Photomicrograph of a urine filtration membrane, 4× objective.
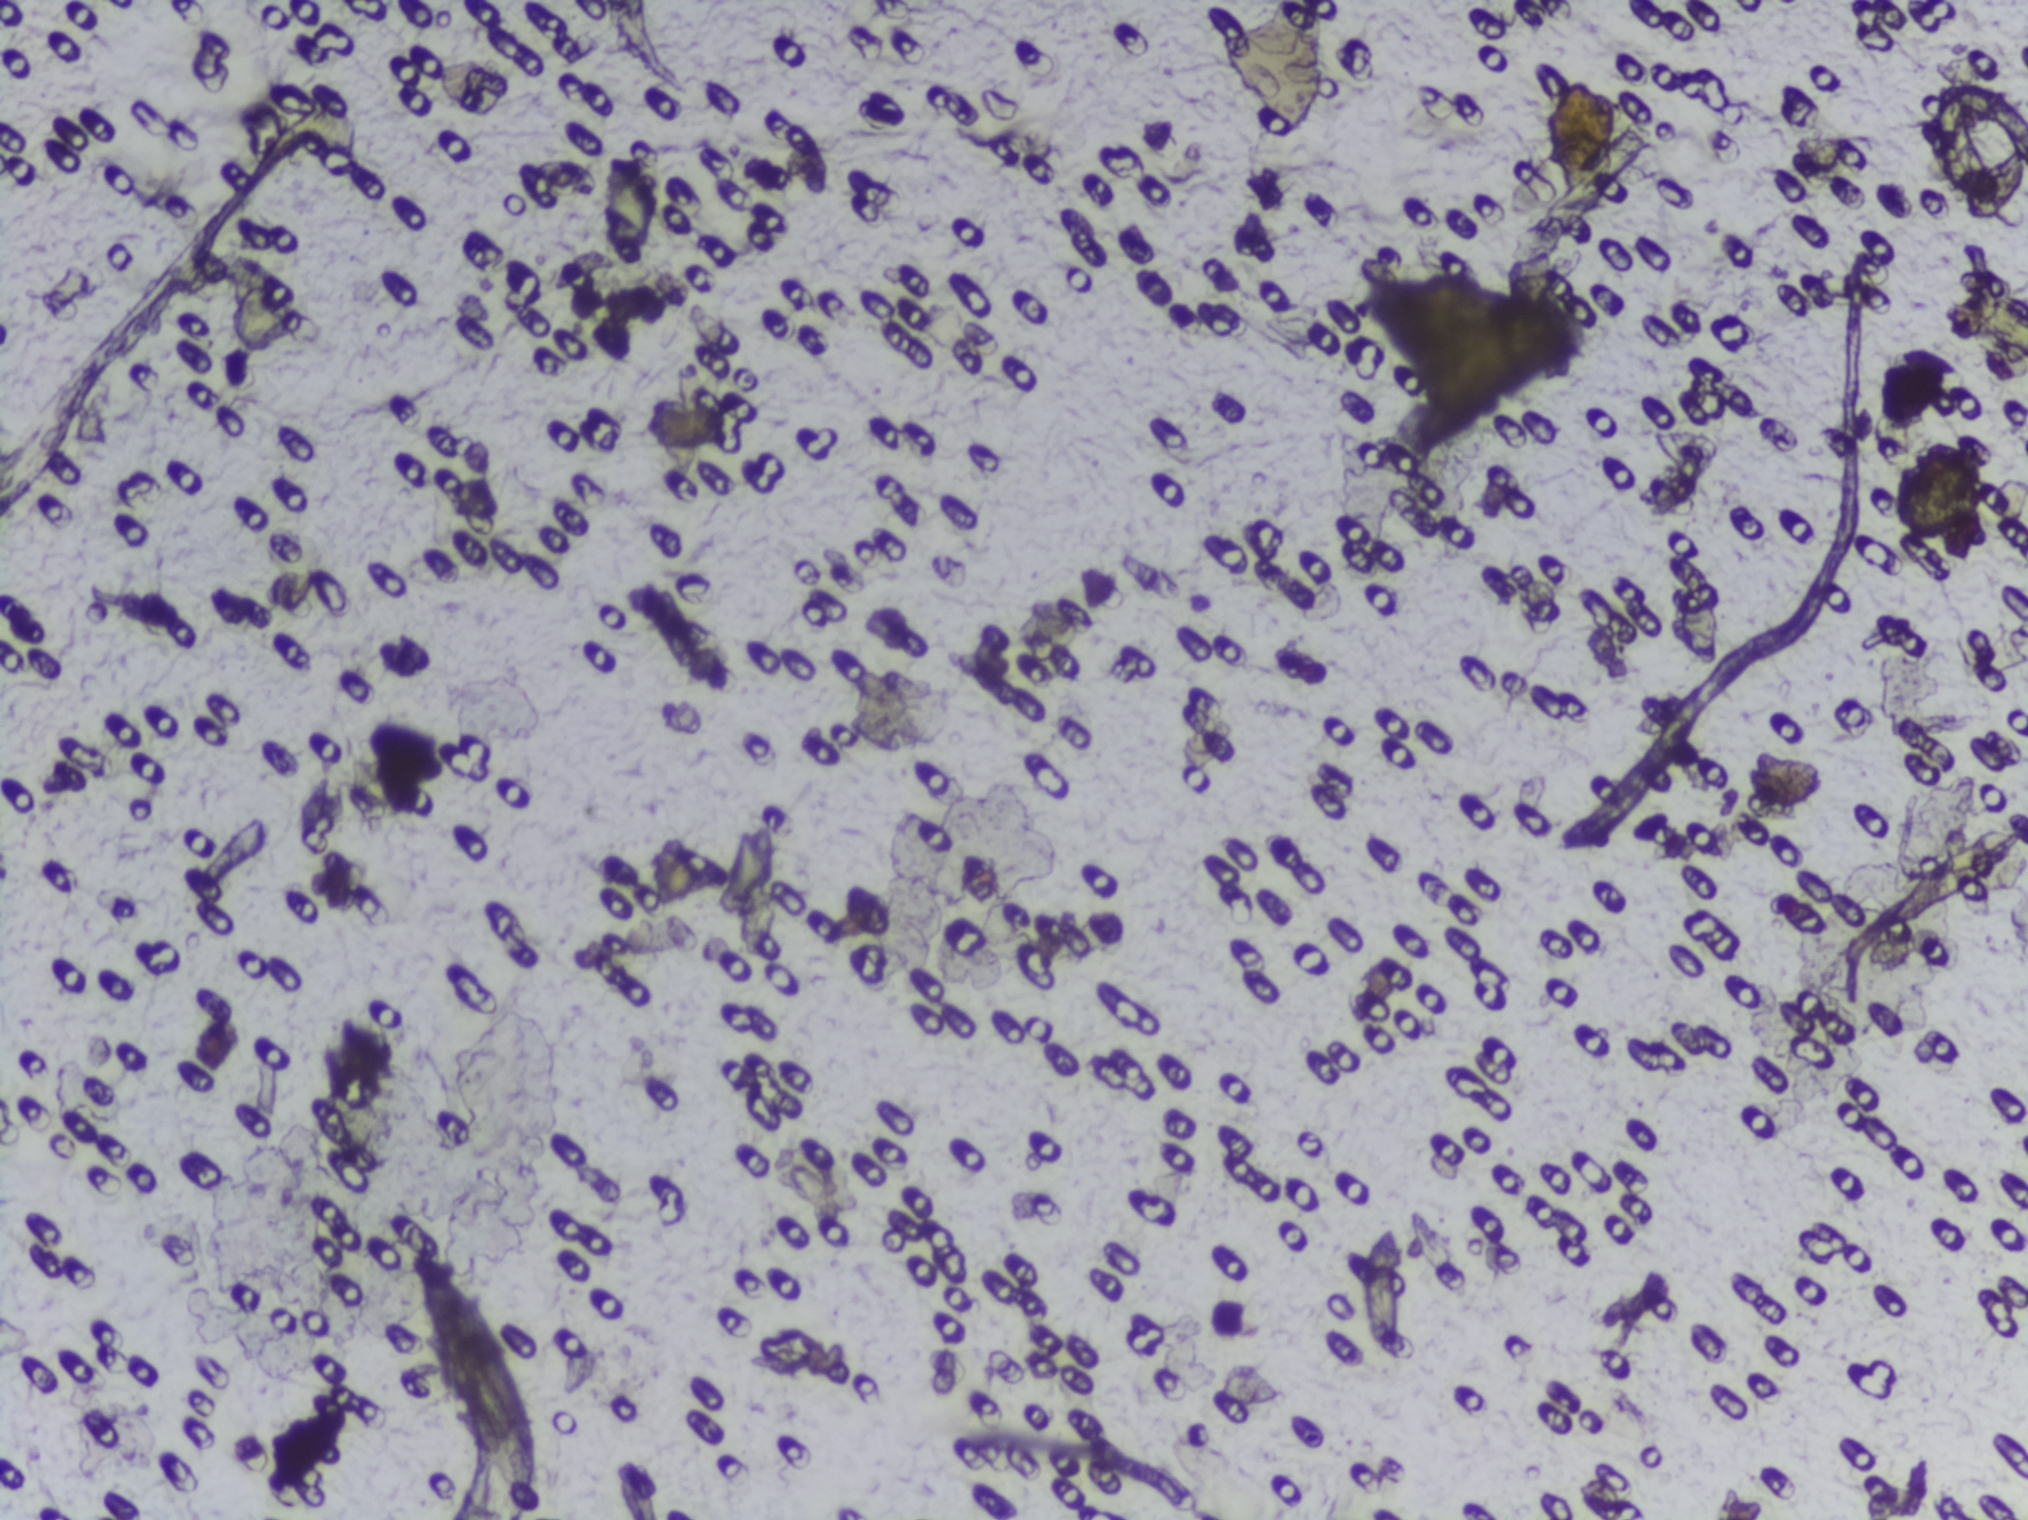
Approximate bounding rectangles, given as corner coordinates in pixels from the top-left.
Areas outlined as Schistosoma eggs: (x1=1921, y1=81, x2=2027, y2=213) (reaching the right edge of the frame). About 0.4% of the image's pixels are marked (the marked pixels themselves, not the box around them). A single outlined area may contain several eggs.